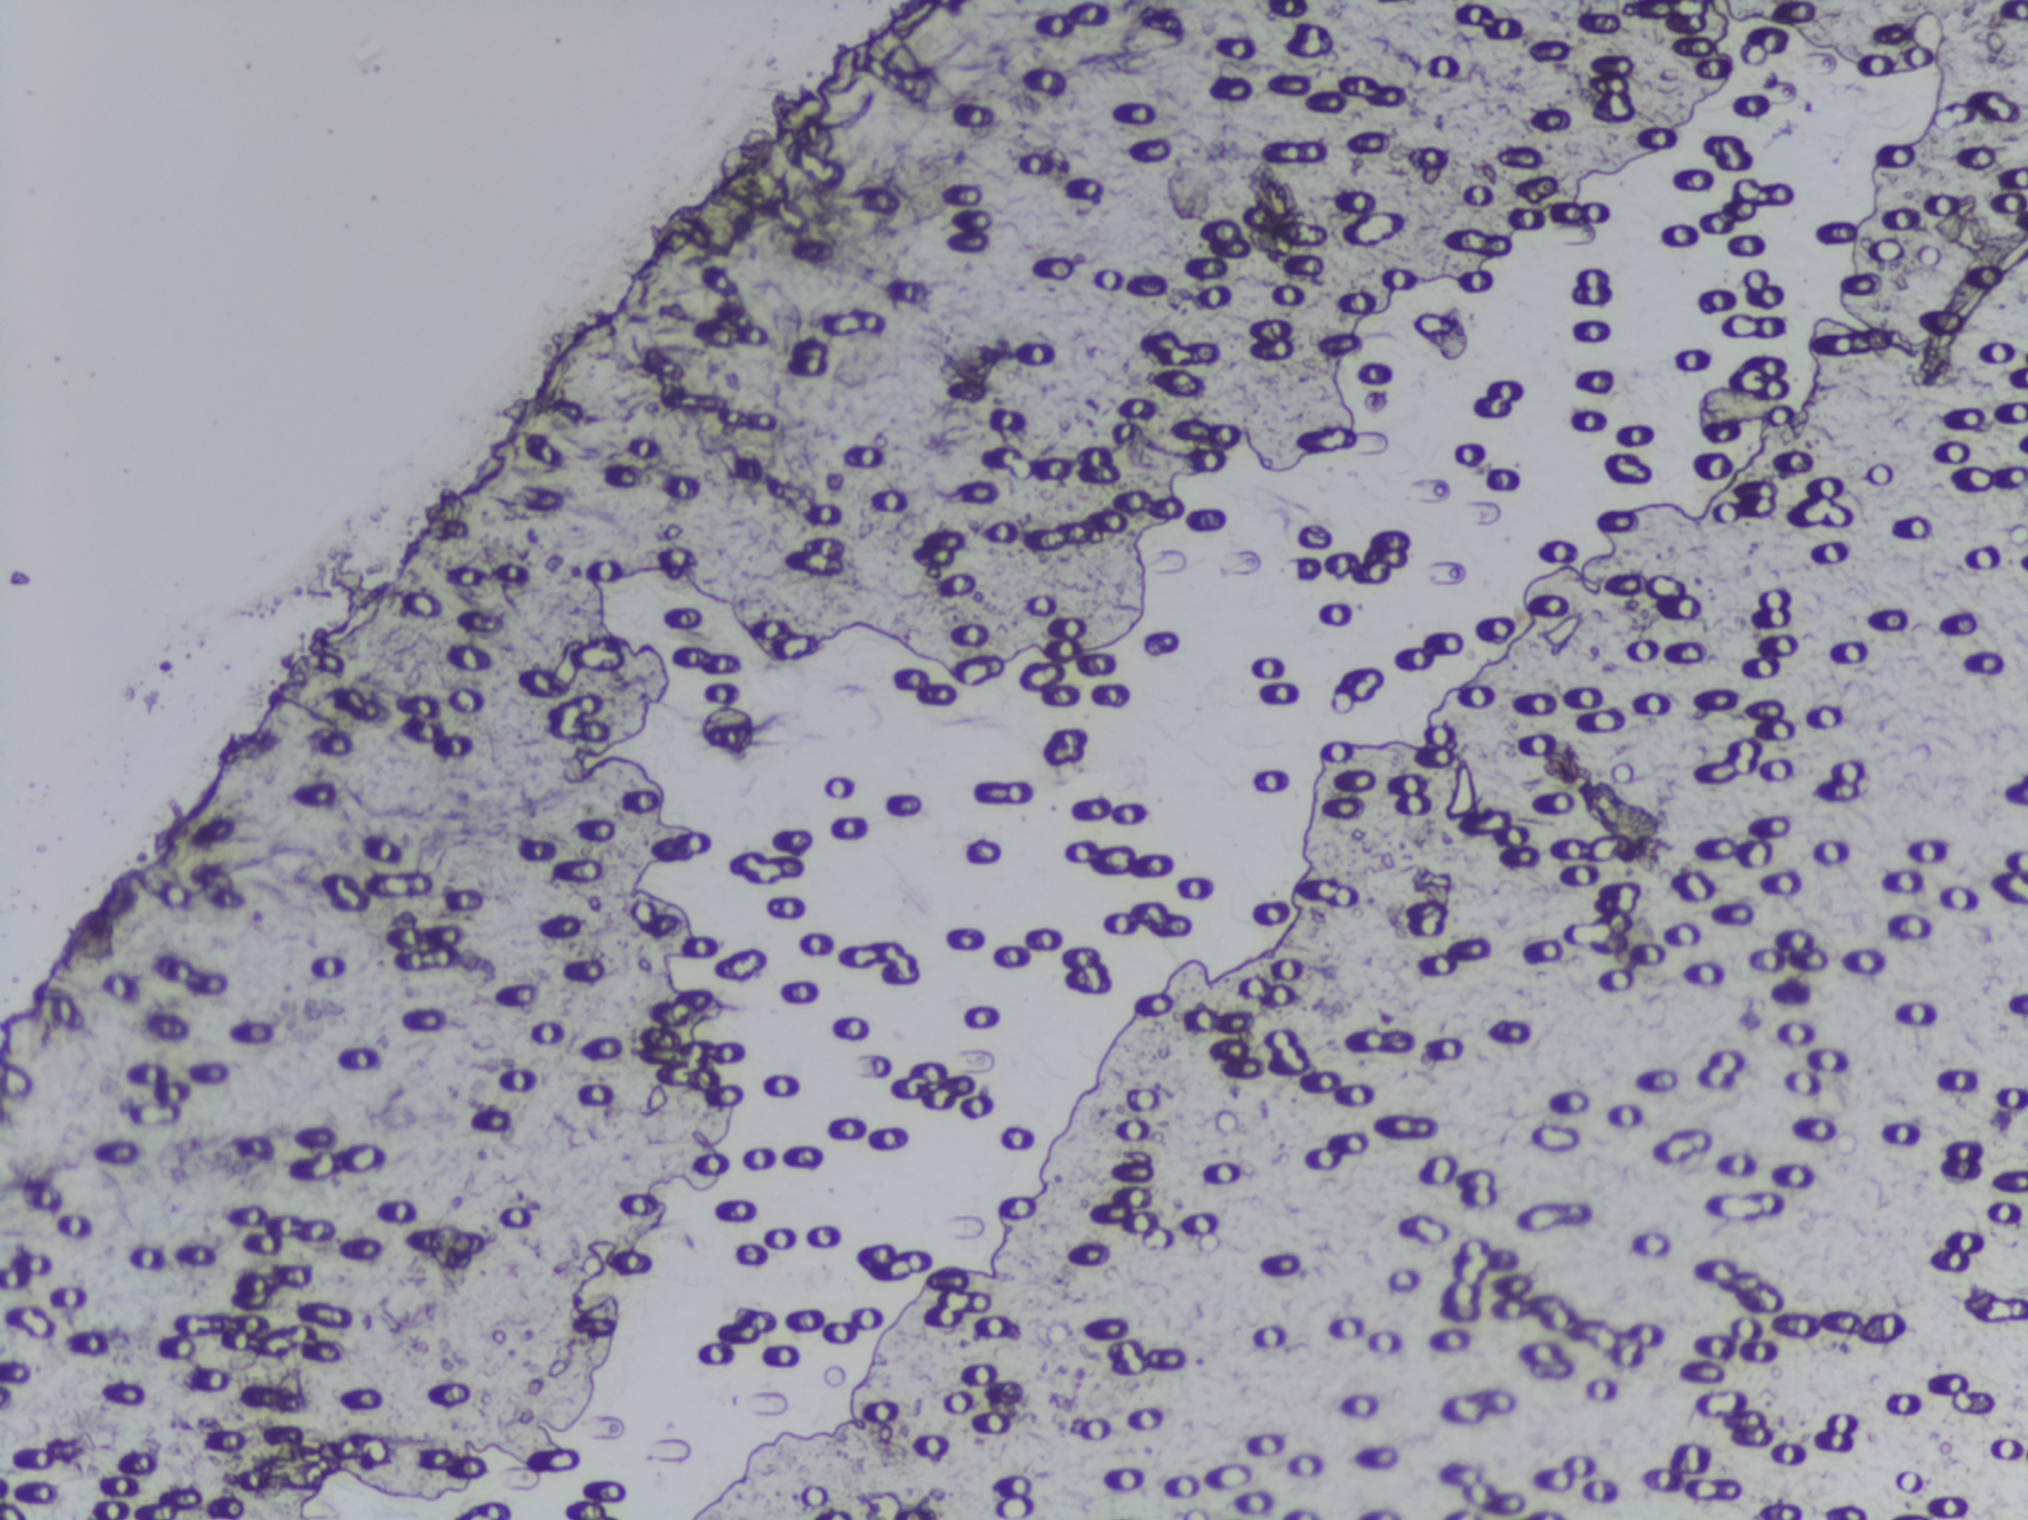
Photomicrograph of a urine filtration membrane, 4× objective. Field of view: about 1.5 mm wide and 1.1 mm high.
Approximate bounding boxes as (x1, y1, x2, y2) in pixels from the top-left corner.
The expert annotation outlines no Schistosoma egg in this image.